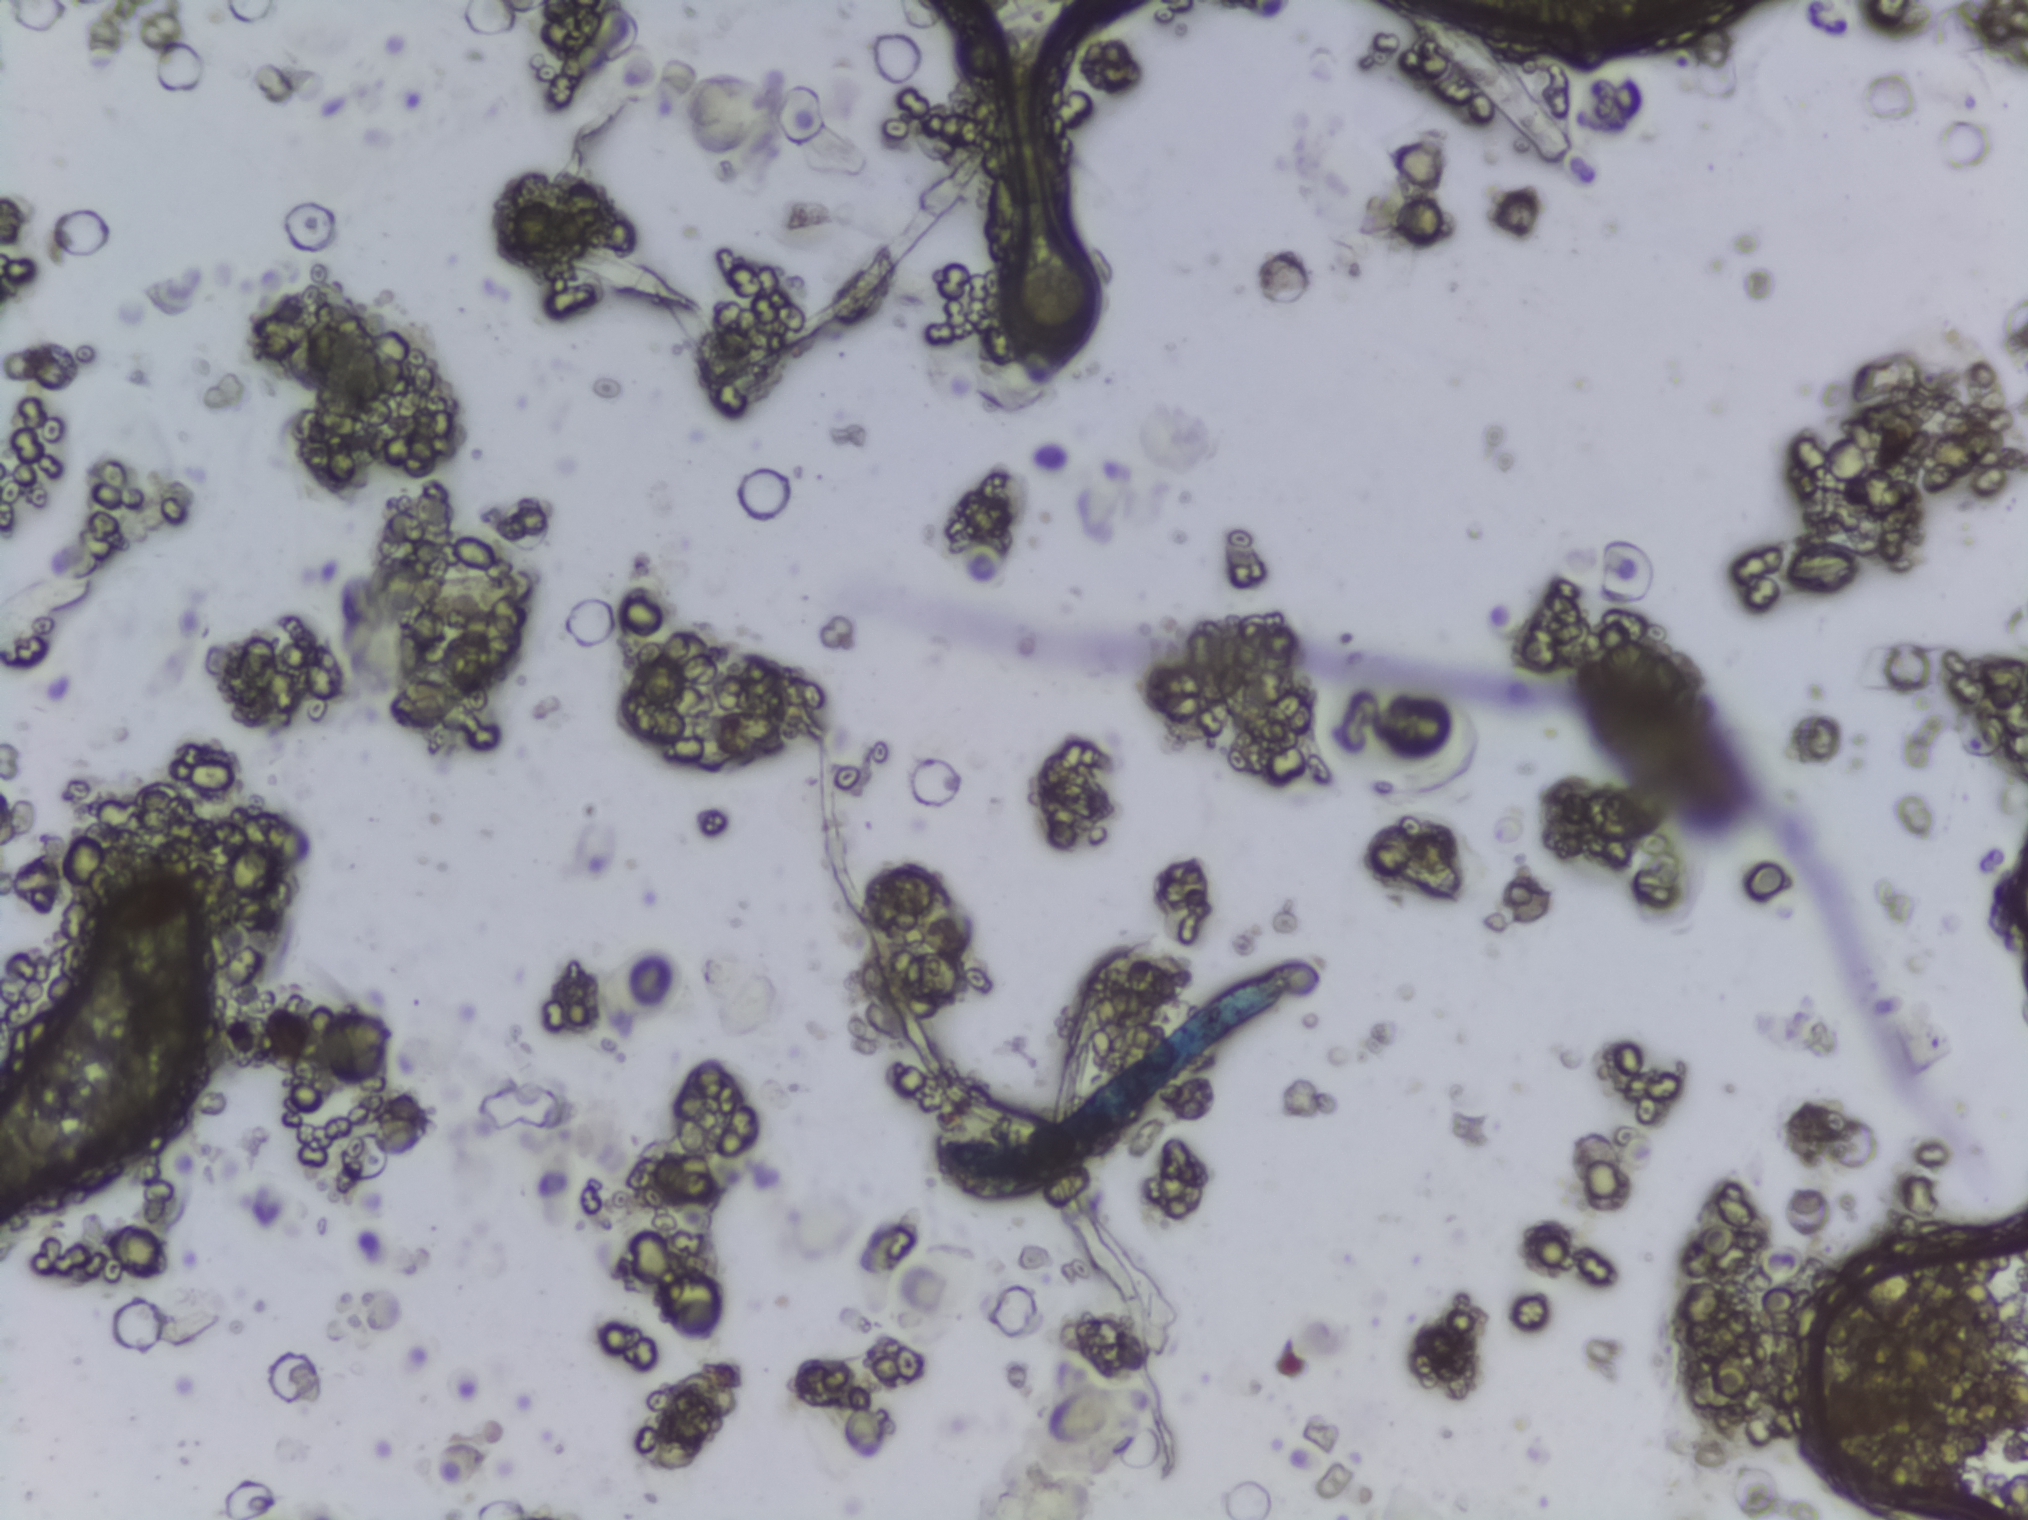
Urine filter membrane photographed through a 4× microscope objective. The field of view is about 1.5 mm × 1.1 mm.
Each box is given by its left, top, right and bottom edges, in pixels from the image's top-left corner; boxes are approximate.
The expert annotation outlines no Schistosoma egg in this image.